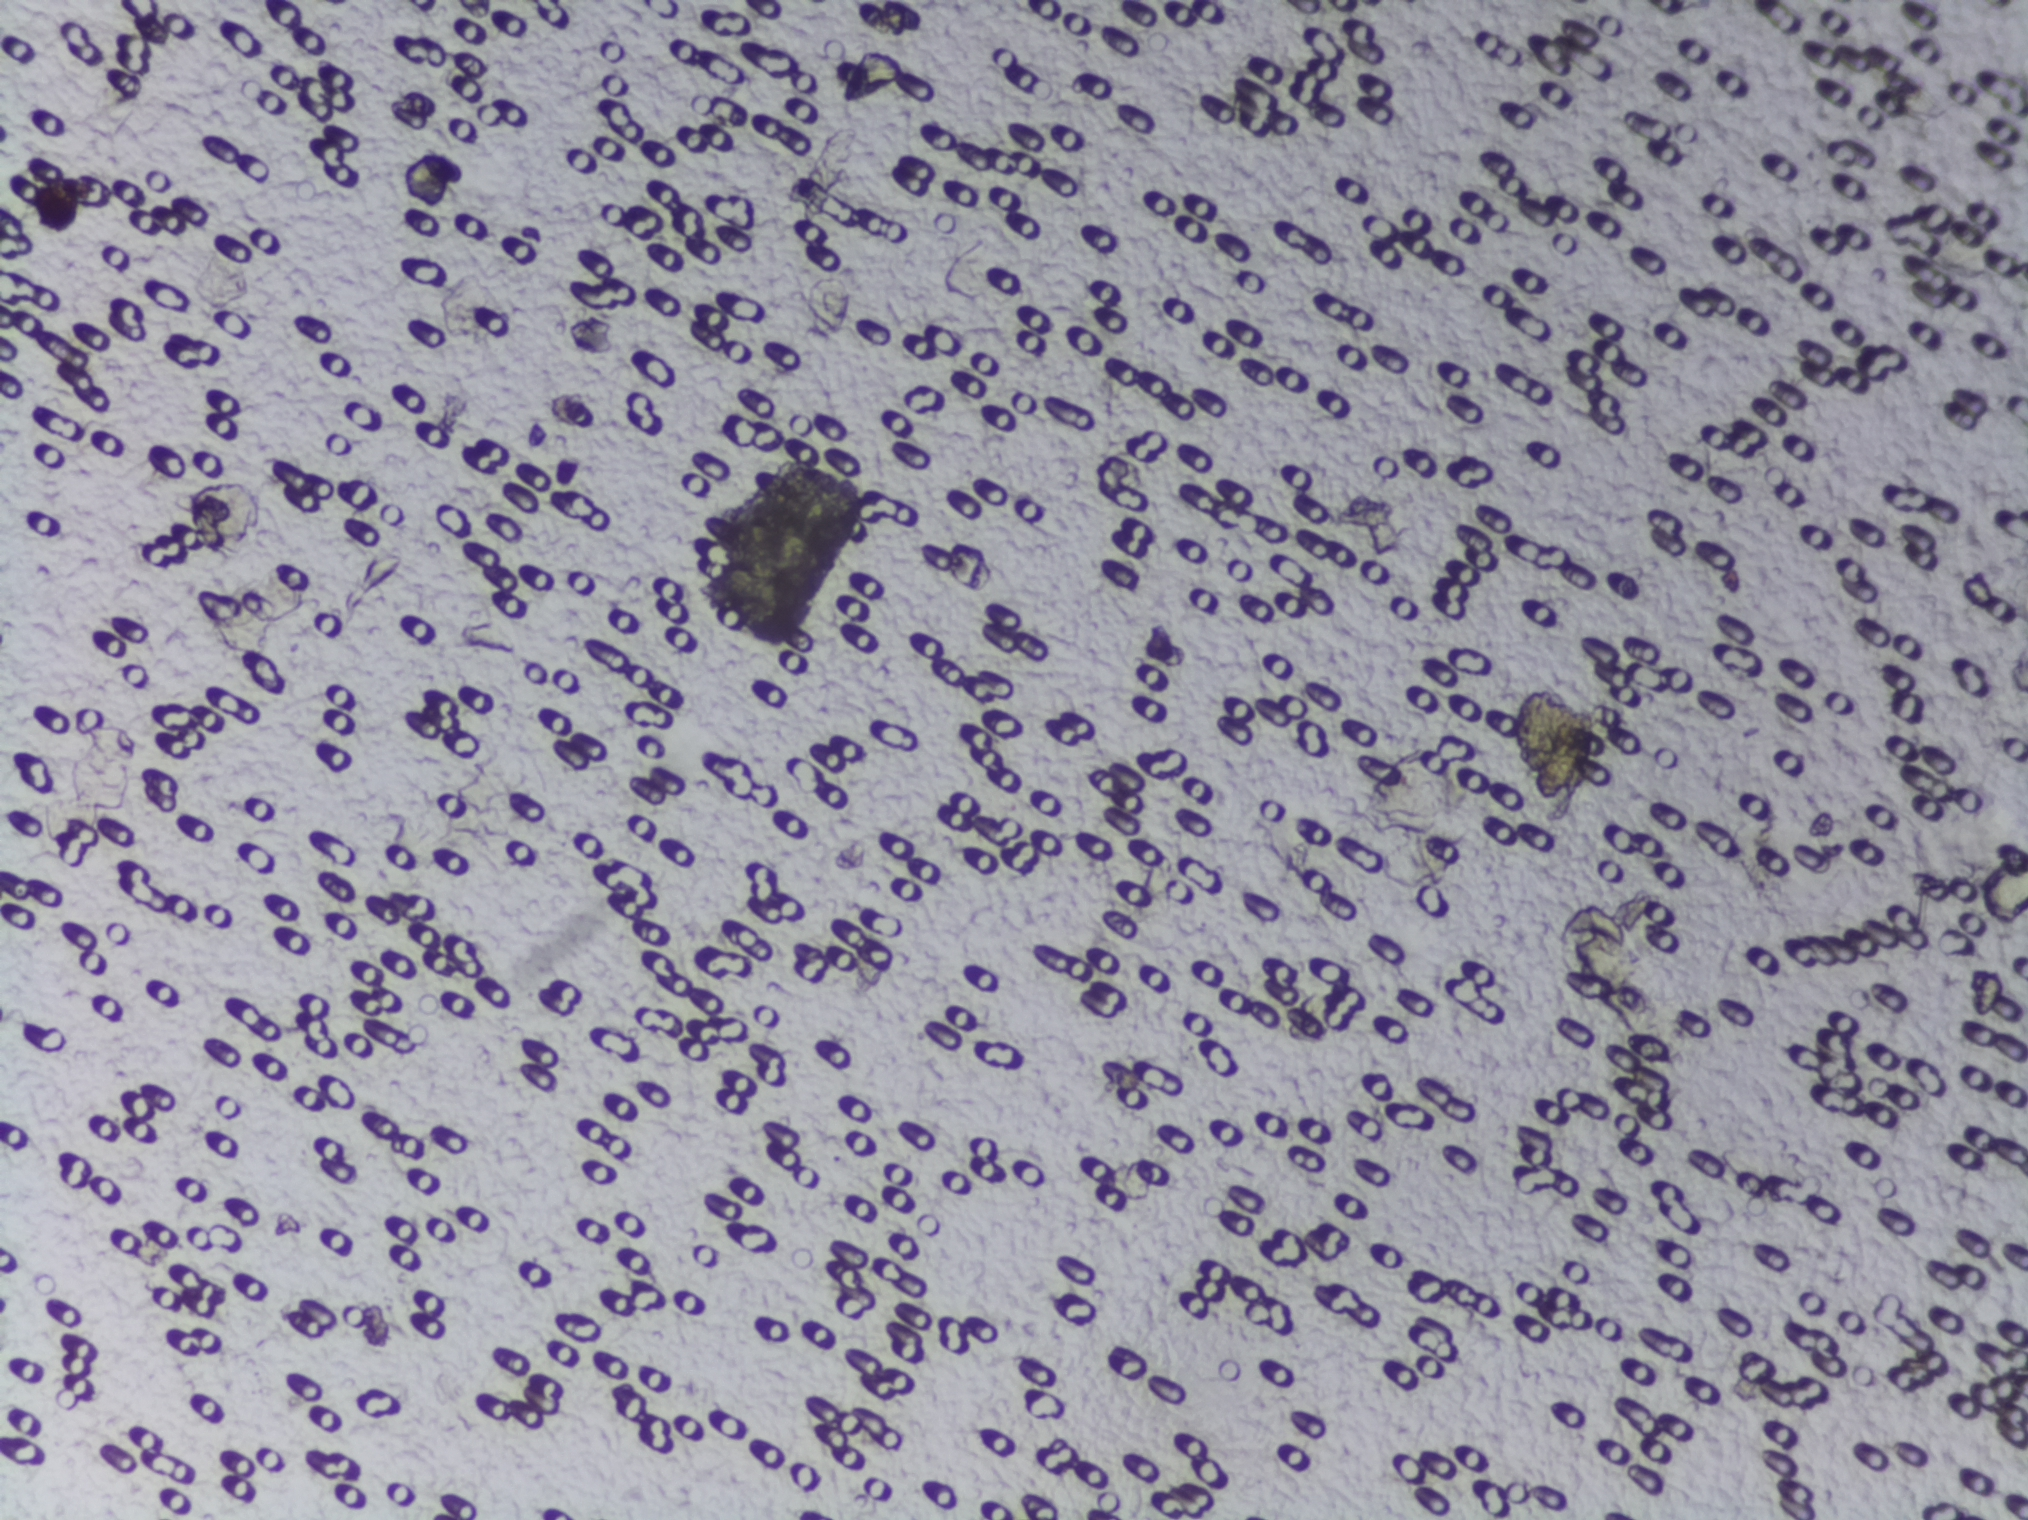
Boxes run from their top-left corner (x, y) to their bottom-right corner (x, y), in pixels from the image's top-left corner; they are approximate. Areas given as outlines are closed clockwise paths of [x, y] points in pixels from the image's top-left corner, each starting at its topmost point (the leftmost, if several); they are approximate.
The expert annotation marks no Schistosoma egg in this field of view.
Photomicrograph of a urine filtration membrane, 4× objective. The field of view is about 1.5 mm × 1.1 mm.